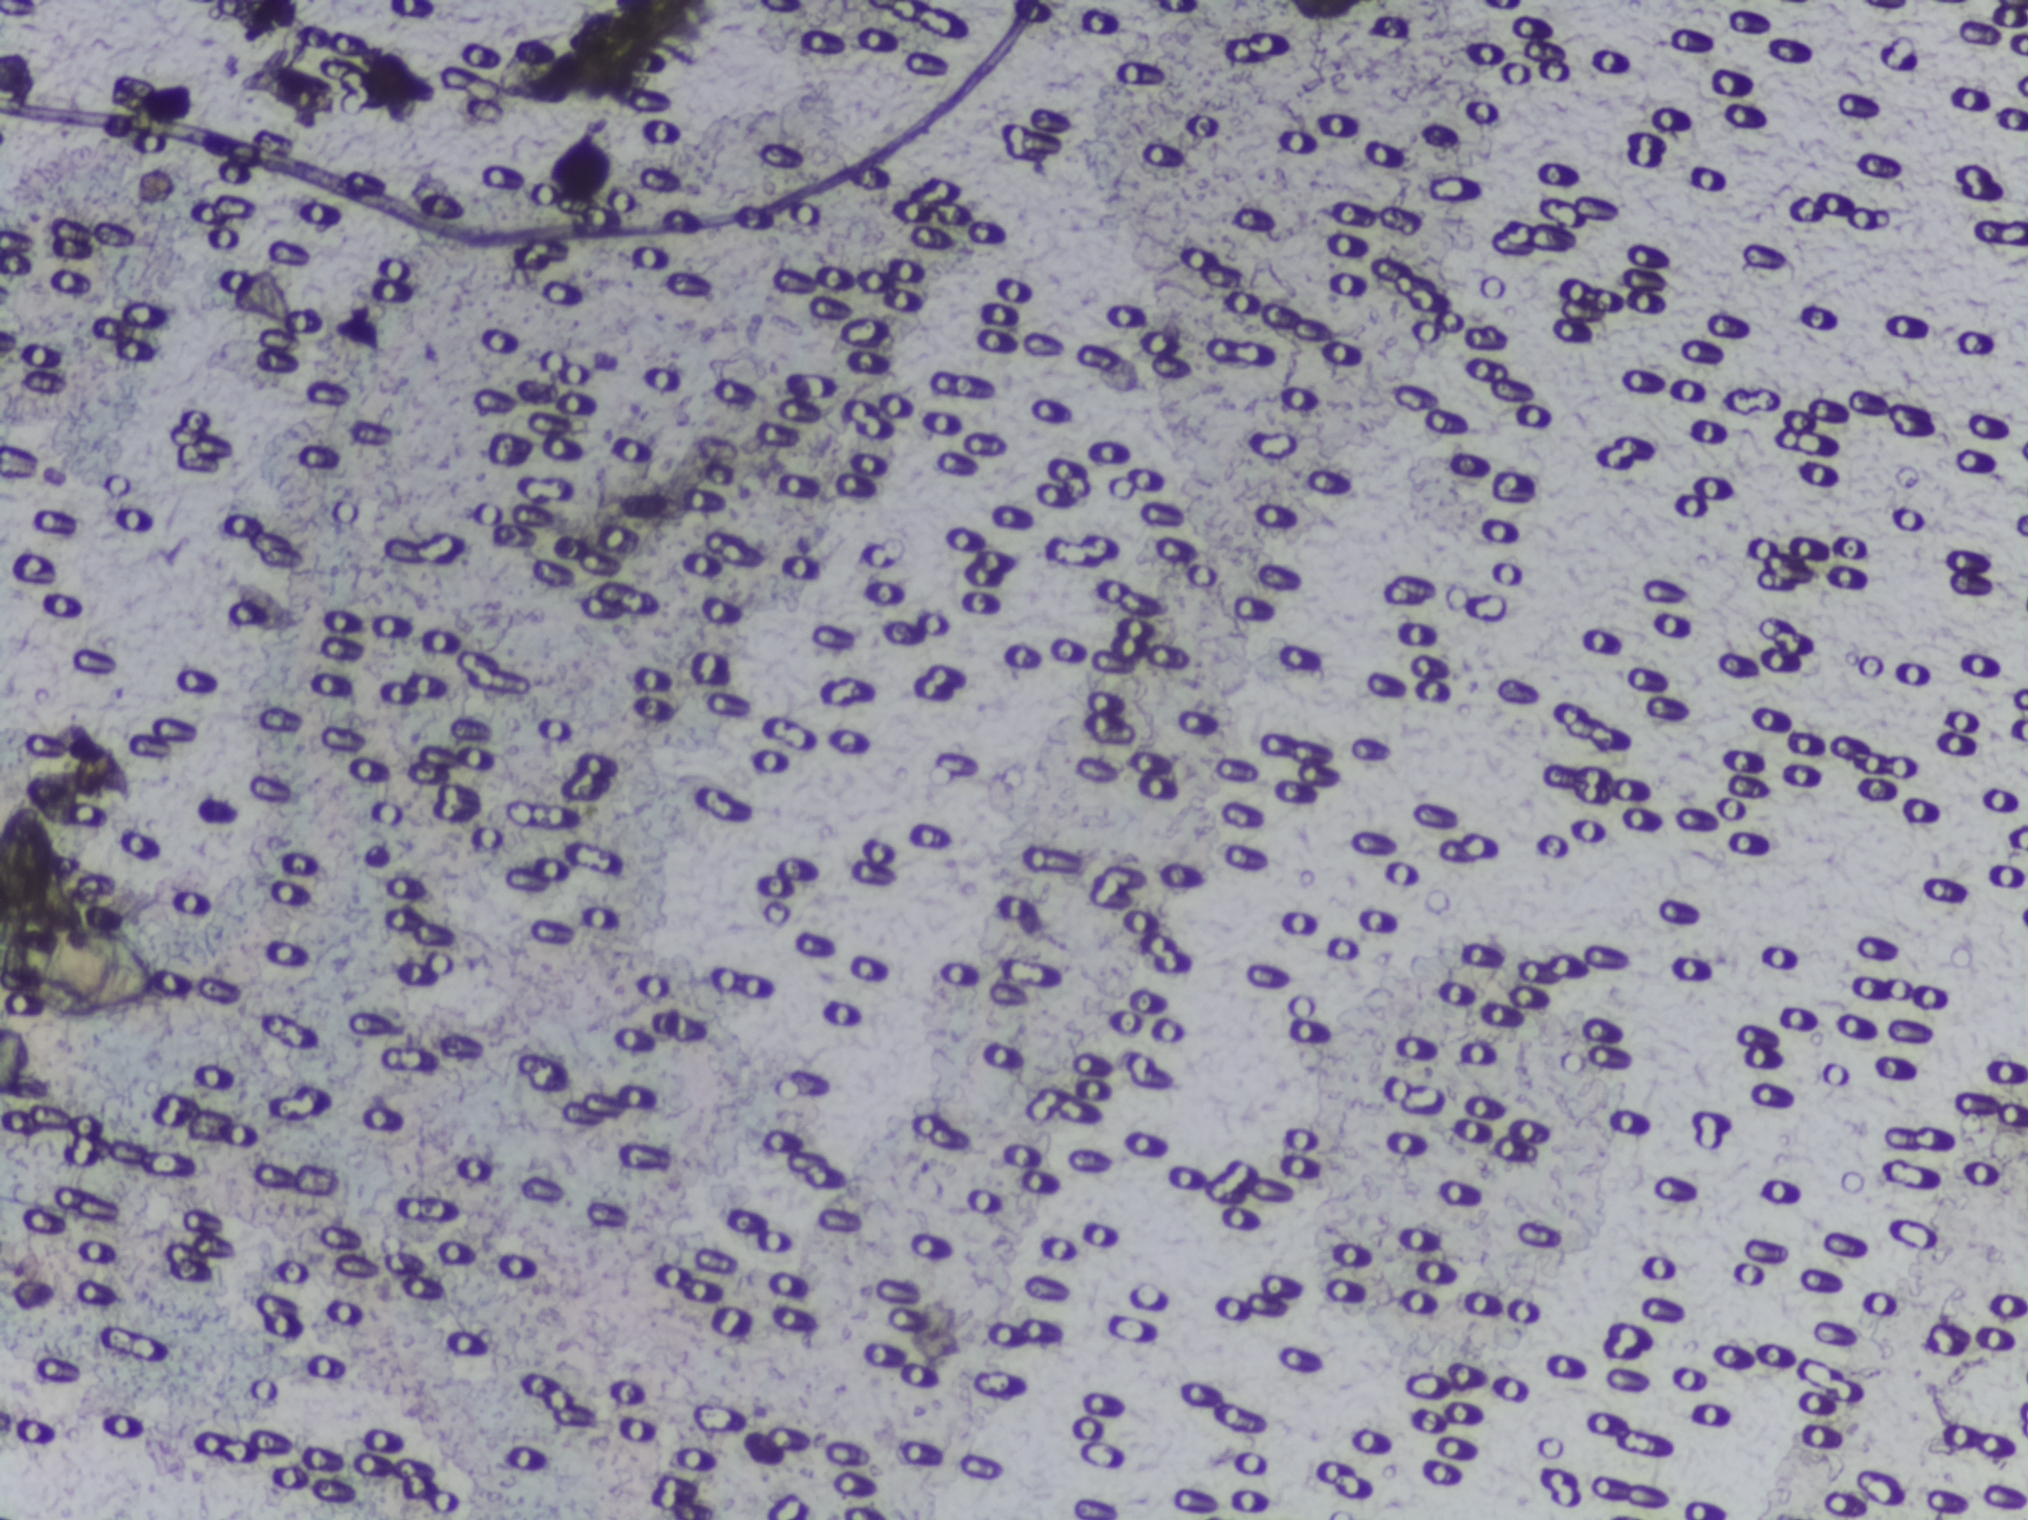
Microscope photograph (4× objective) of a membrane that a urine sample was filtered through.
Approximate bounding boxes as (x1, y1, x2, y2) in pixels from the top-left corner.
Schistosoma eggs are outlined in one area of this image: (0, 884, 186, 1023) (reaching the left edge of the frame). Eggs that touch can end up inside the same outlined area.